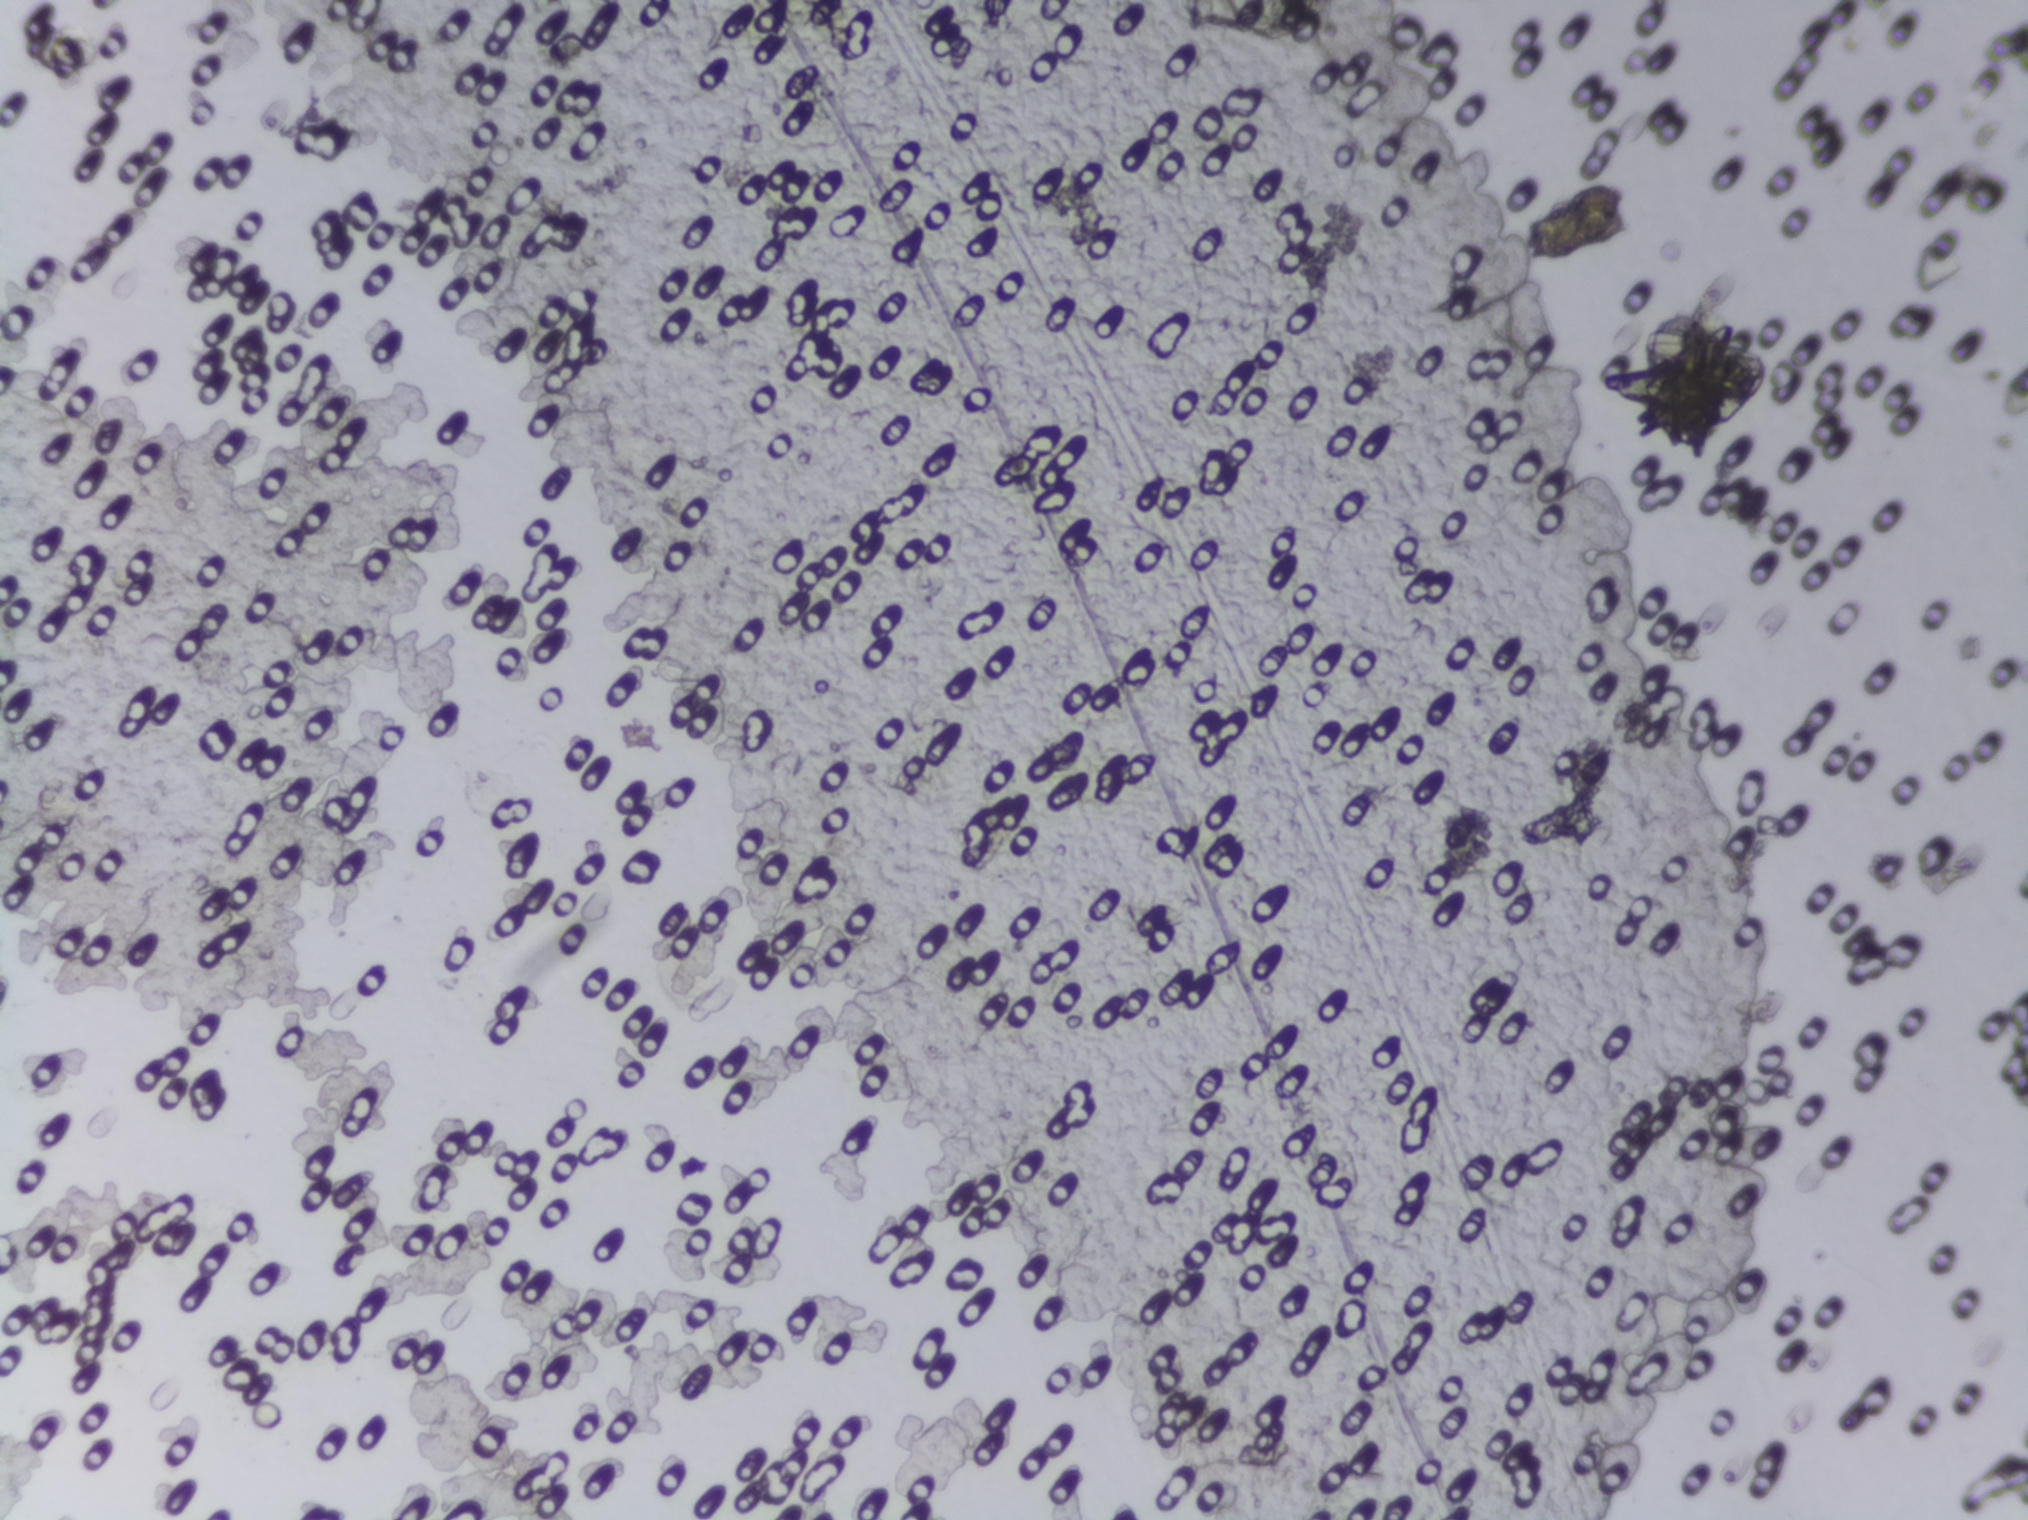
One field of view of a urine filter membrane, 4× objective, 2028 × 1520 pixels.
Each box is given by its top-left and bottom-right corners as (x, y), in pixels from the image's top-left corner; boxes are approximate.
The expert annotation outlines no Schistosoma egg in this image.